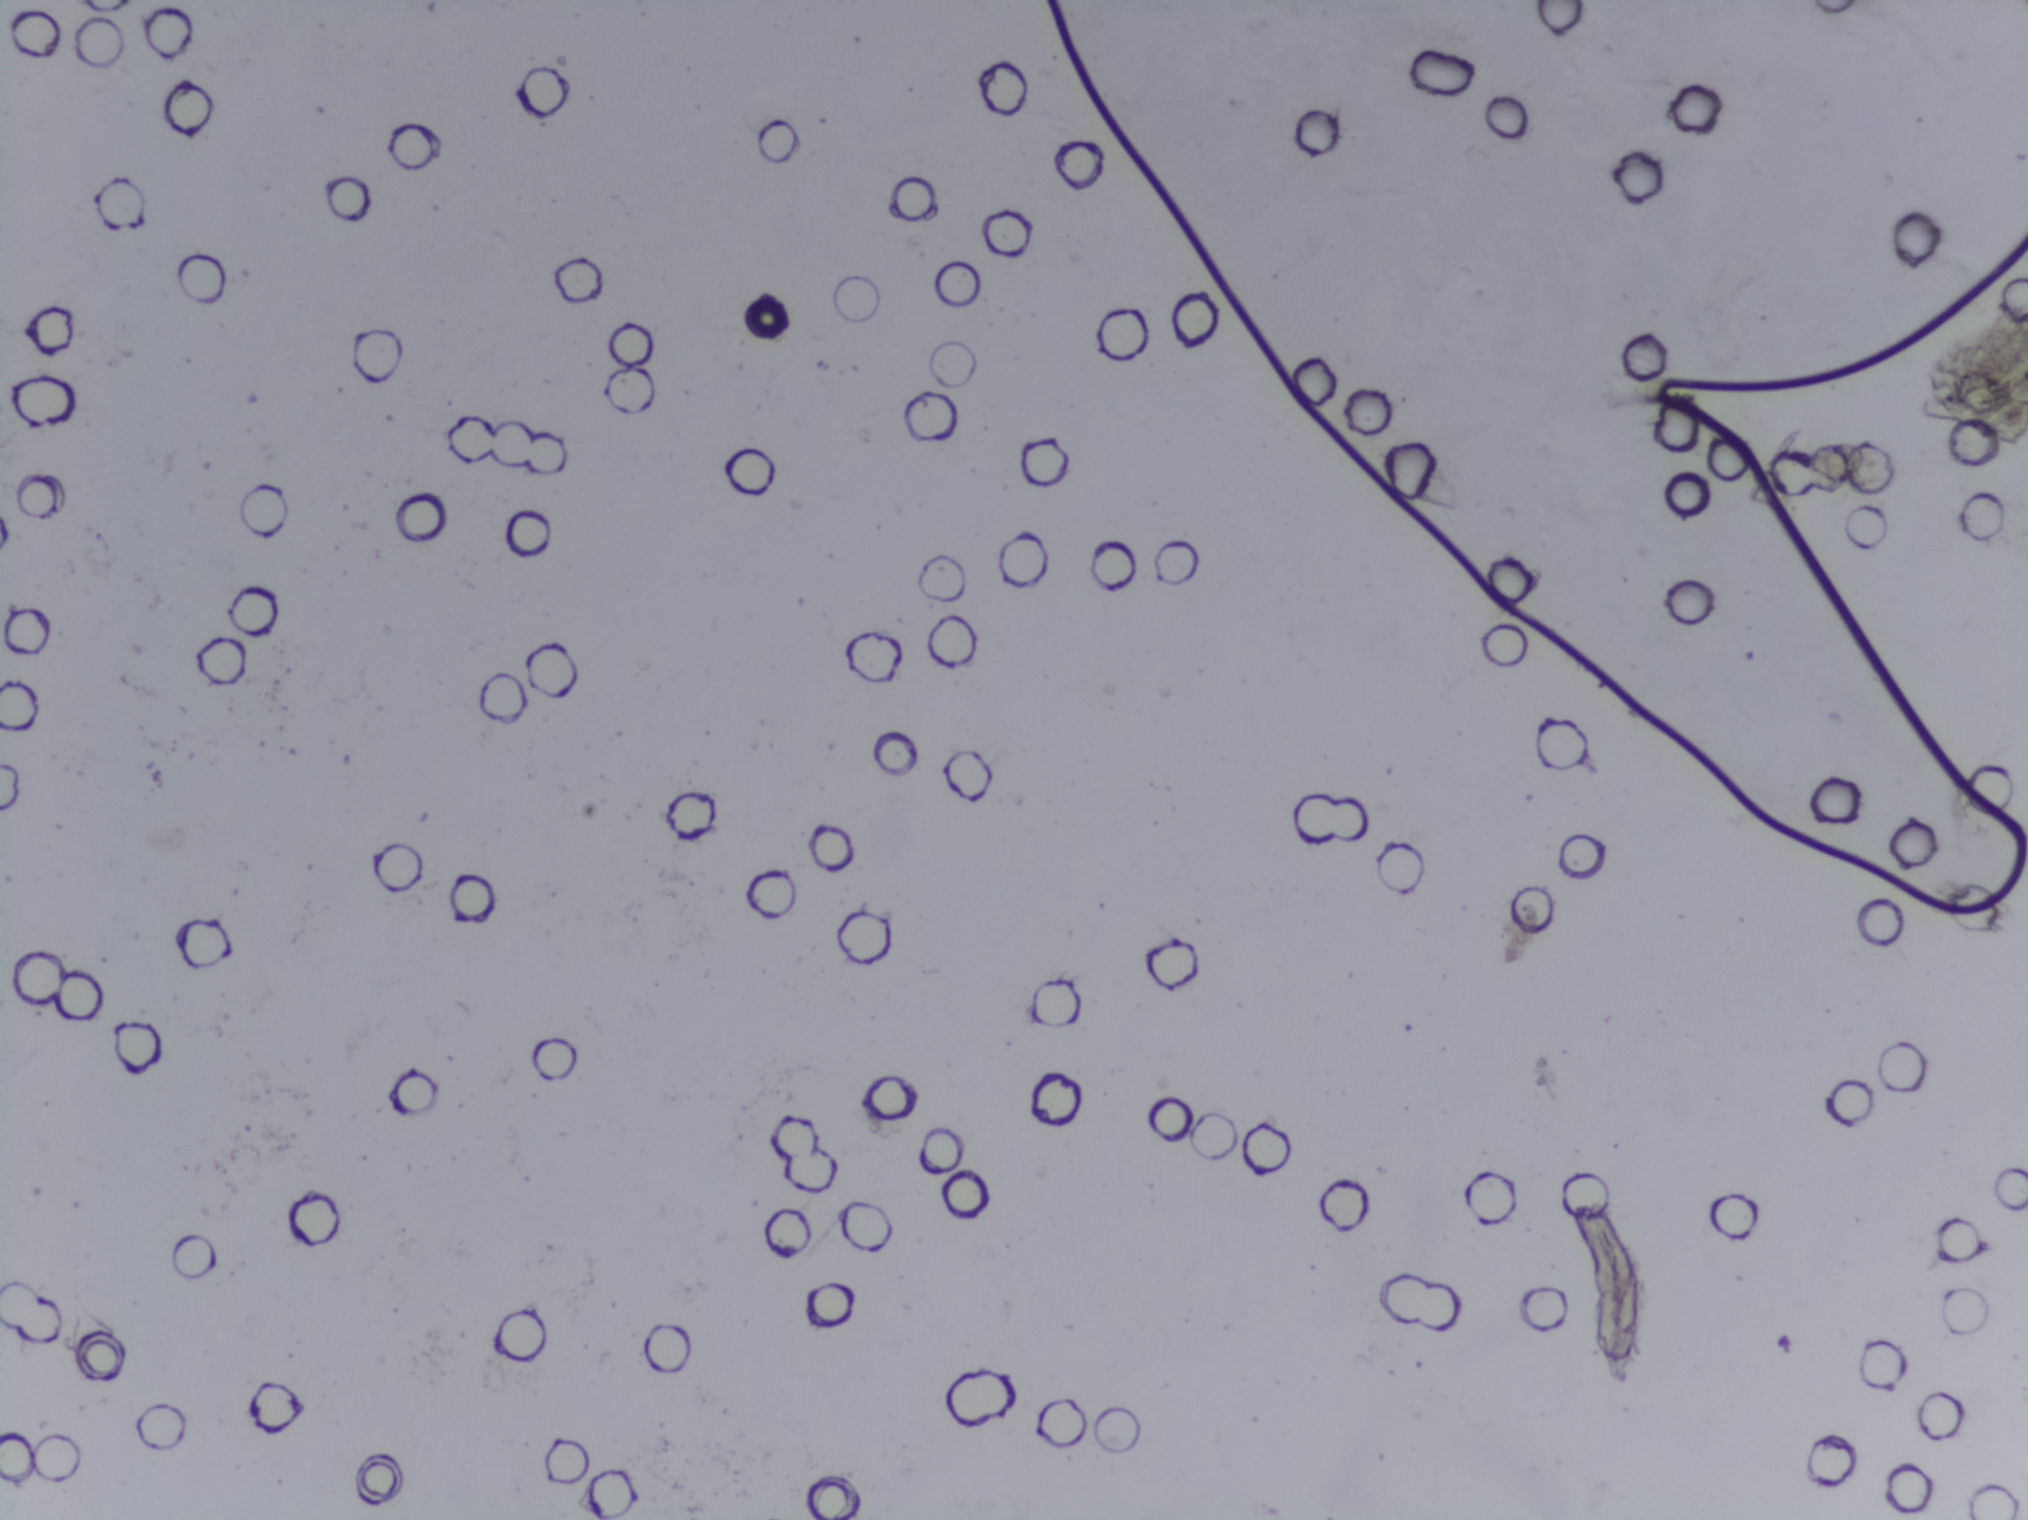
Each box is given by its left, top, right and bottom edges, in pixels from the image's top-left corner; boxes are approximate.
Schistosoma eggs: none outlined.
Urine filter membrane photographed through a 4× microscope objective. The field of view is about 1.5 mm × 1.1 mm.